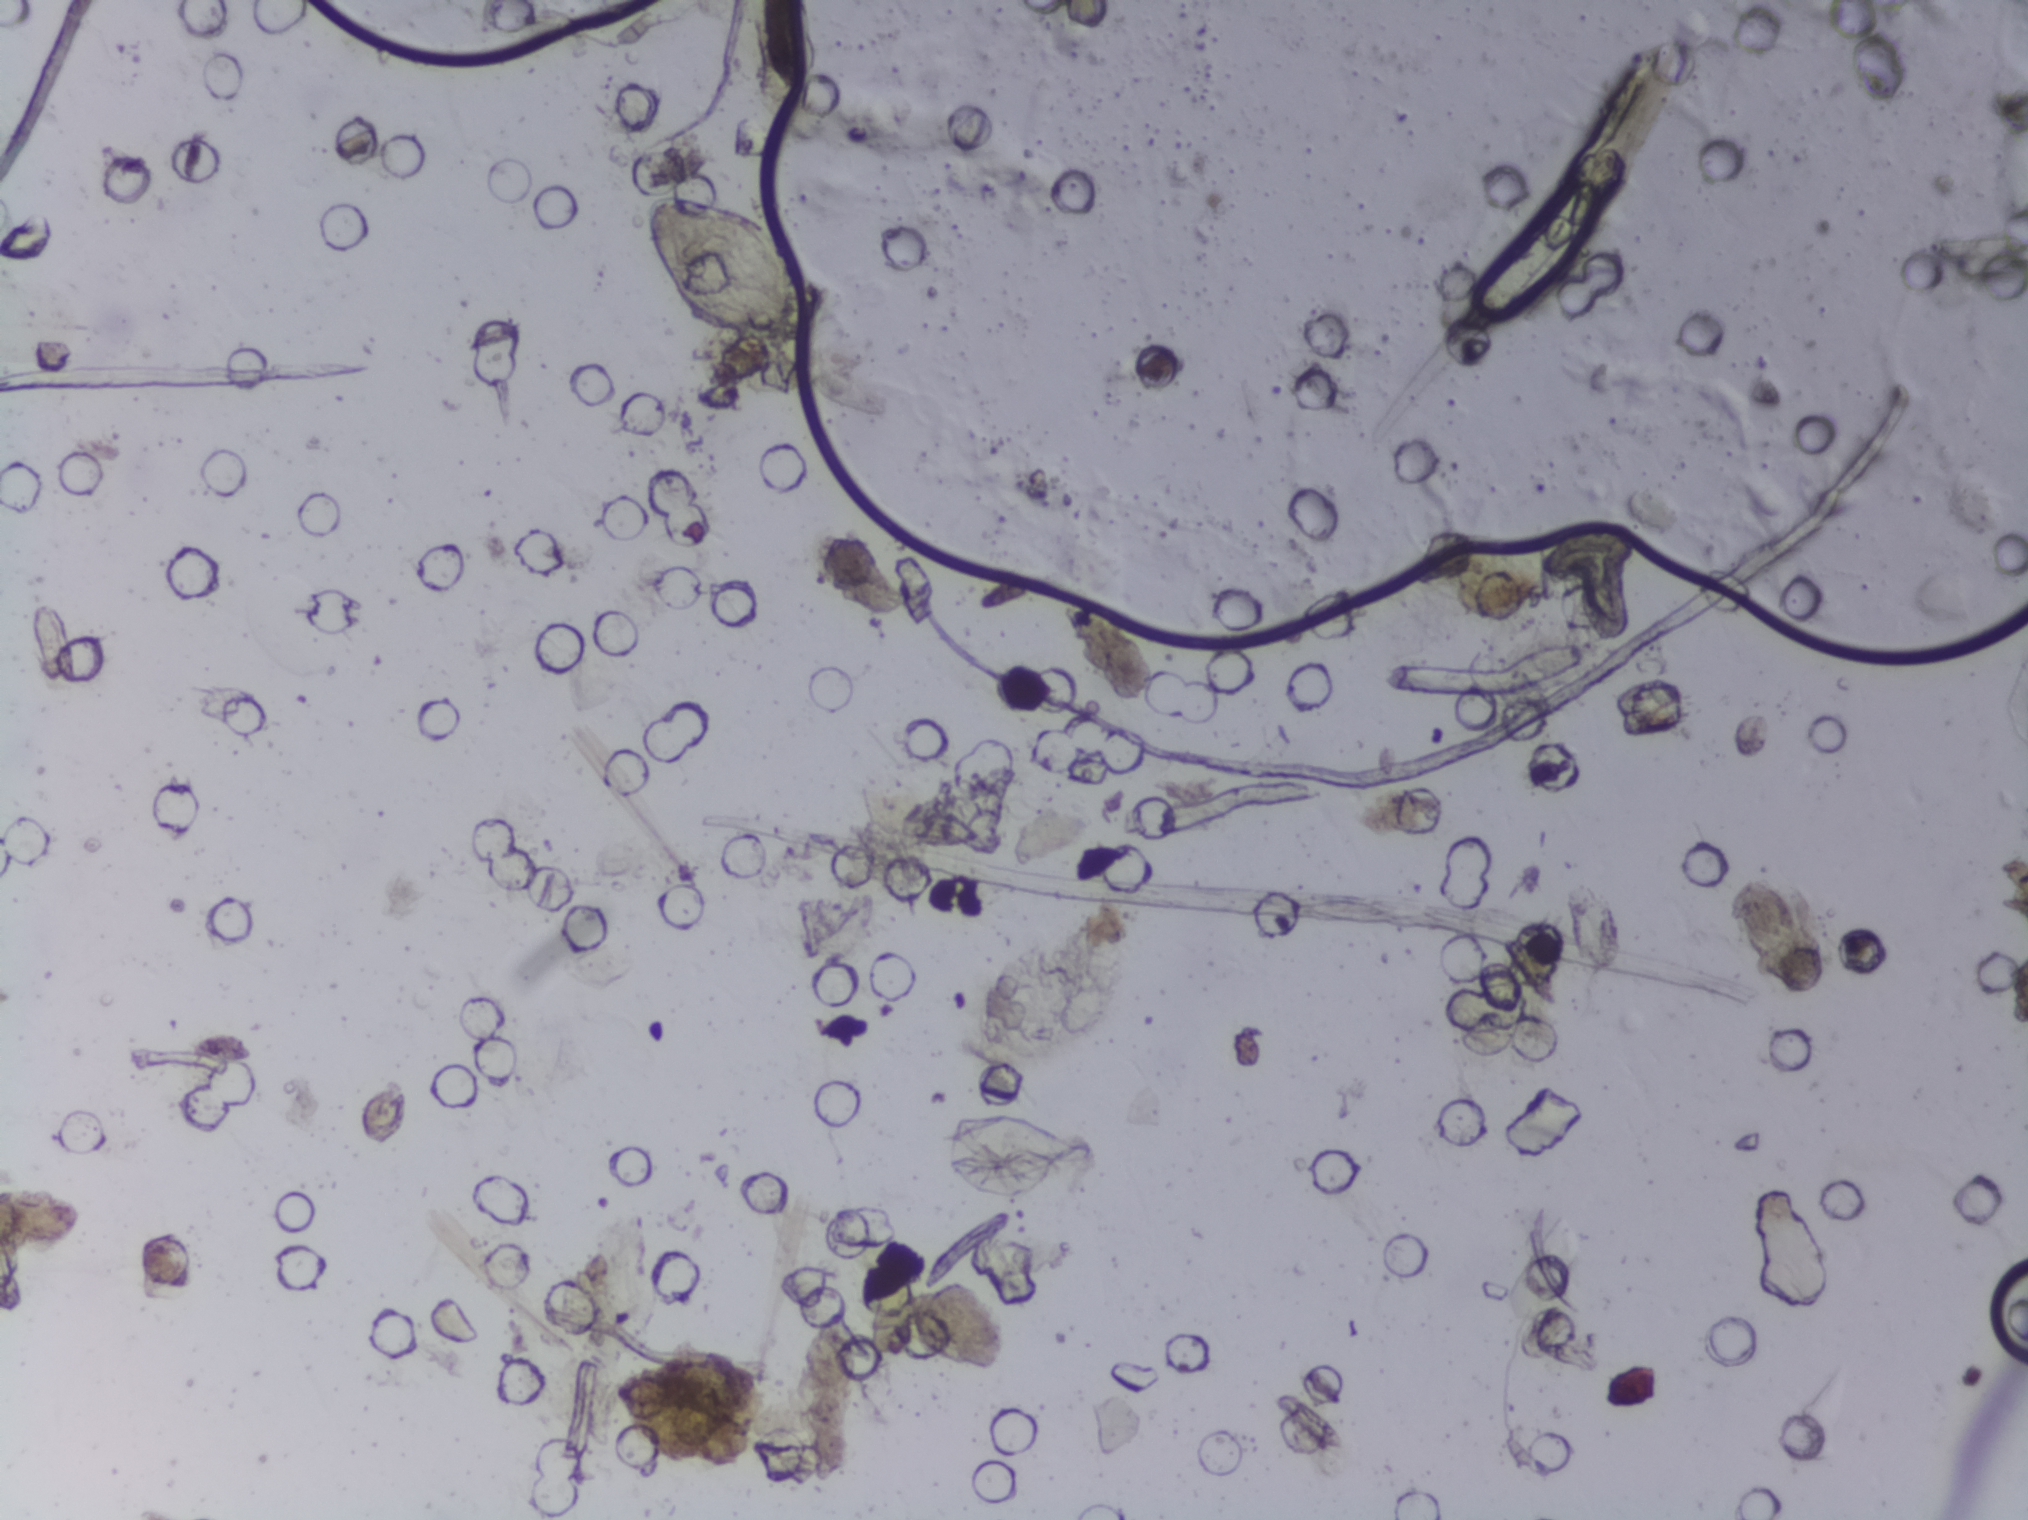
Microscope photograph (4× objective) of a membrane that a urine sample was filtered through.
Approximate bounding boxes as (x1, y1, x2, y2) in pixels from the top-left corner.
The expert annotation outlines Schistosoma eggs at (642, 193, 826, 351). A single outlined area may contain several eggs.